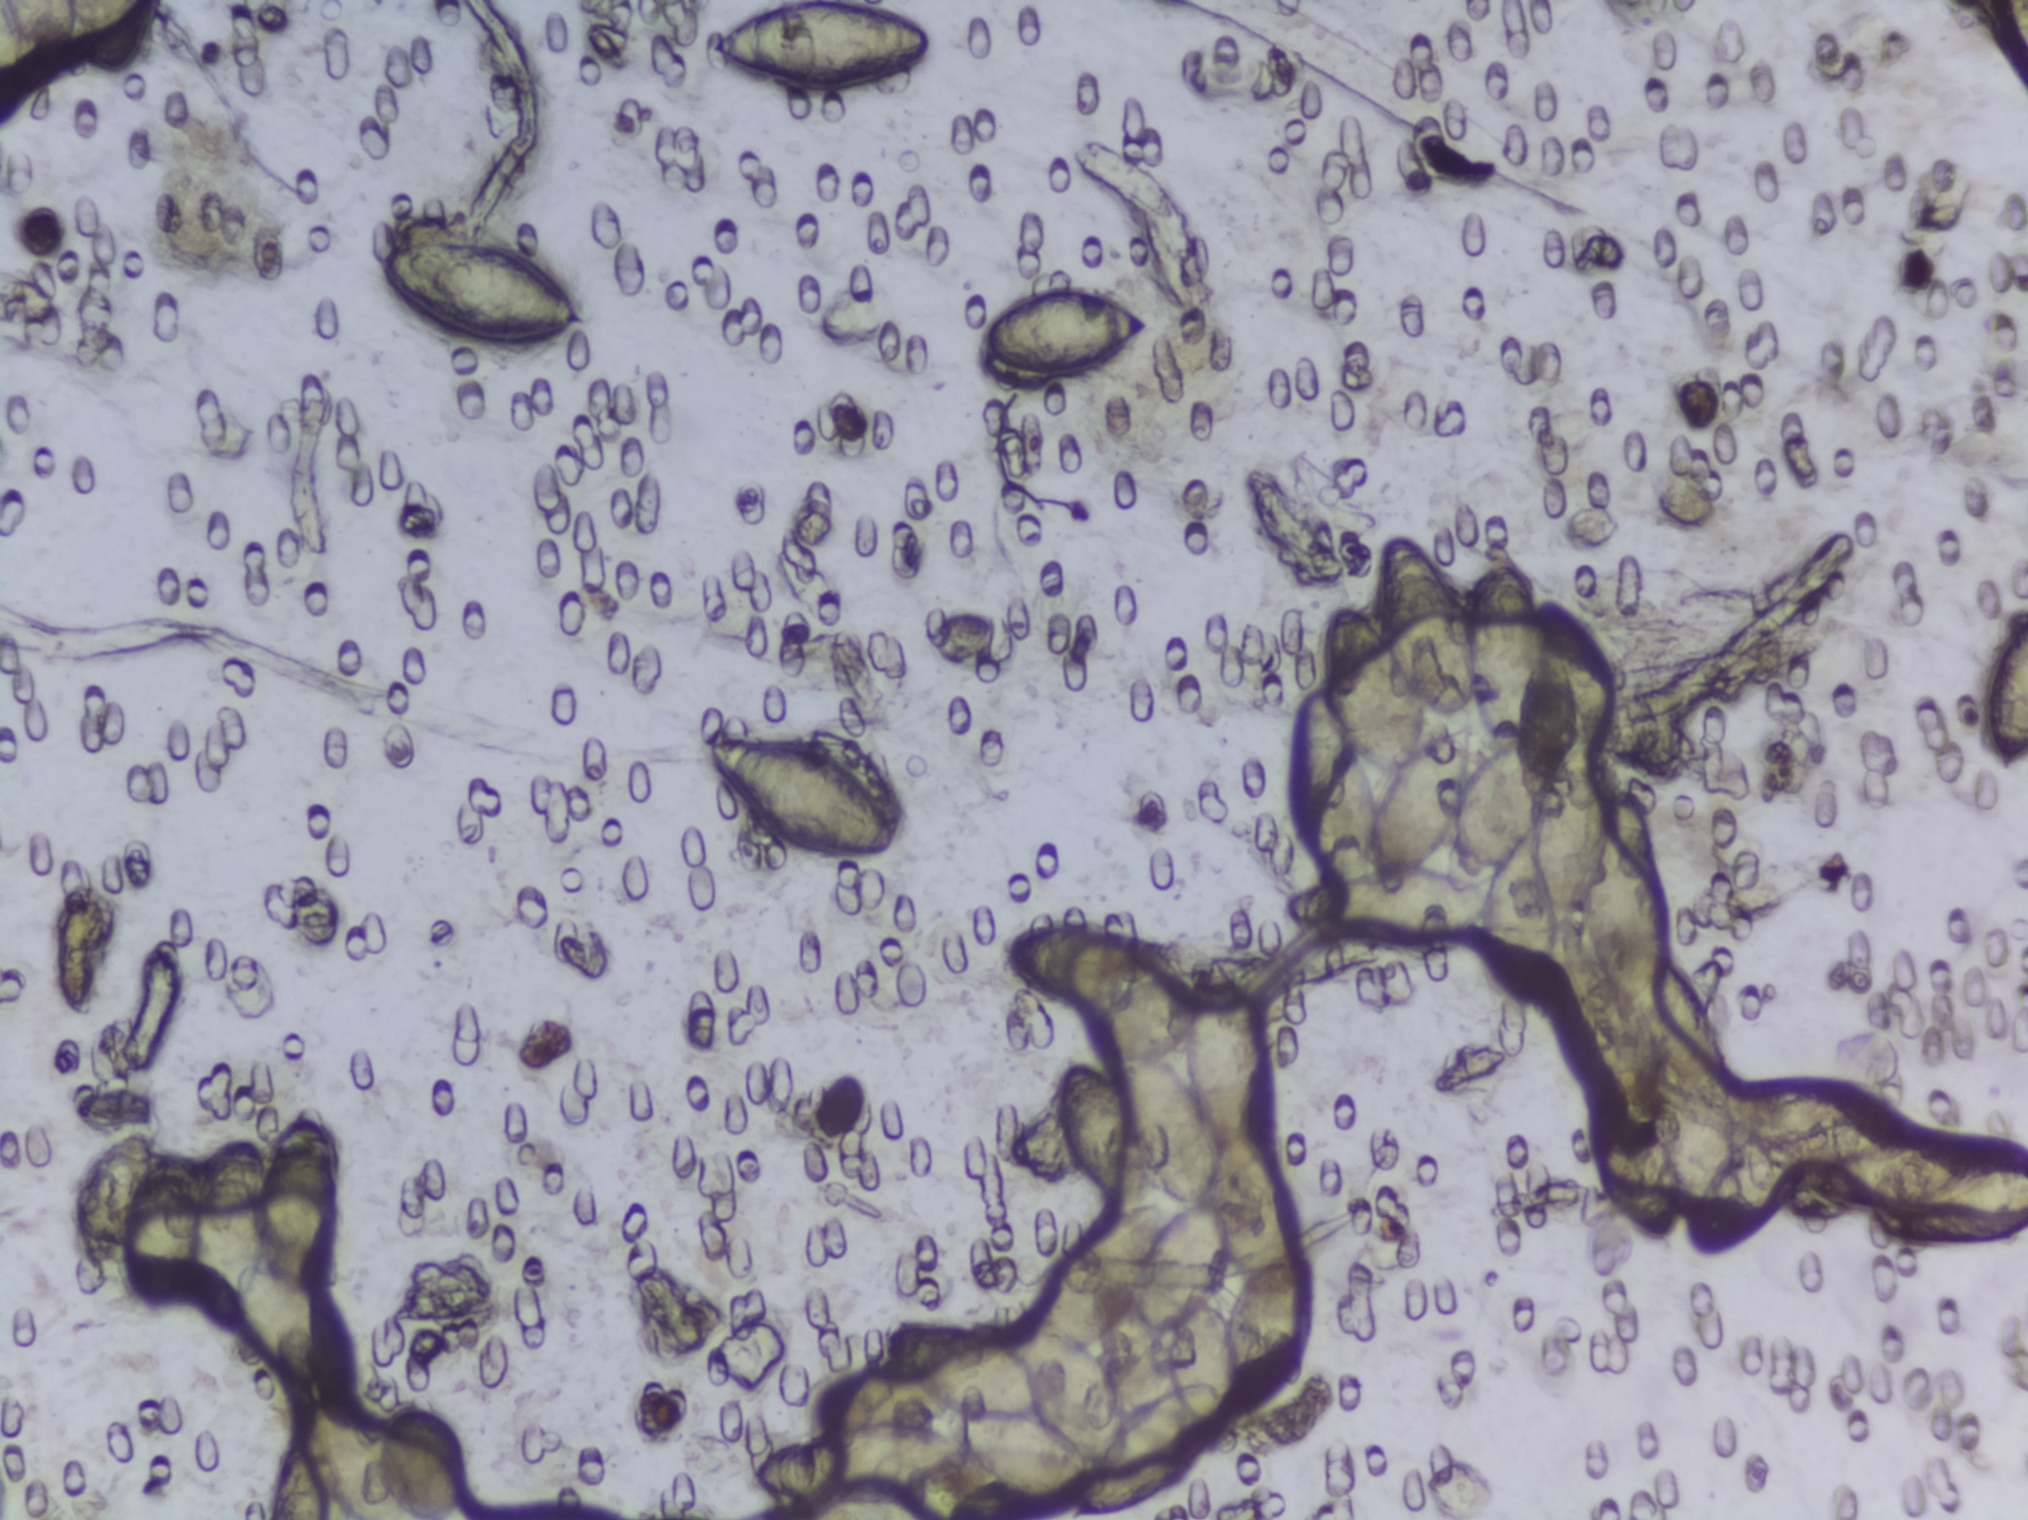
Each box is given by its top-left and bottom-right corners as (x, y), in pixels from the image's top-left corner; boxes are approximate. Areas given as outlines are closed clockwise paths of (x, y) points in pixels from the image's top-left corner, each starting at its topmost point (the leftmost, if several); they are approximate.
Outlined Schistosoma egg areas, left to right:
1. box top-left (0, 0), bottom-right (151, 128) (reaching the left and top edges of the frame)
2. box top-left (74, 1103), bottom-right (364, 1395) (eggs clustered together)
3. box top-left (264, 1396), bottom-right (469, 1519) (reaching the bottom edge of the frame)
4. box top-left (371, 231), bottom-right (595, 347)
5. box top-left (708, 728), bottom-right (901, 858)
6. box top-left (707, 0), bottom-right (932, 94) (reaching the top edge of the frame)
7. outline (1056, 917), (1116, 926), (1154, 948), (1169, 967), (1208, 957), (1257, 1012), (1275, 1065), (1275, 1098), (1260, 1143), (1287, 1188), (1295, 1246), (1305, 1264), (1302, 1336), (1280, 1396), (1254, 1418), (1244, 1418), (1235, 1396), (1225, 1431), (1176, 1487), (1163, 1500), (1123, 1514), (1065, 1519), (1063, 1505), (1032, 1519), (956, 1519), (911, 1498), (838, 1502), (762, 1490), (755, 1482), (757, 1460), (813, 1428), (800, 1412), (800, 1396), (812, 1380), (847, 1366), (895, 1367), (886, 1338), (899, 1327), (969, 1330), (1002, 1342), (1008, 1308), (1037, 1300), (1066, 1265), (1074, 1242), (1110, 1210), (1067, 1154), (1059, 1128), (1058, 1064), (1073, 1052), (1101, 1066), (1086, 1042), (1086, 1027), (1097, 1012), (1026, 985), (1001, 951), (1014, 929) (eggs clustered together; reaching the bottom edge of the frame)
8. box top-left (969, 282), bottom-right (1151, 379)
9. outline (1401, 534), (1423, 538), (1465, 601), (1485, 556), (1510, 548), (1543, 594), (1567, 598), (1608, 638), (1620, 673), (1620, 708), (1615, 740), (1601, 757), (1606, 798), (1636, 791), (1647, 802), (1665, 912), (1663, 954), (1697, 983), (1728, 1053), (1731, 1116), (1793, 1089), (1859, 1089), (1895, 1101), (1903, 1111), (1903, 1123), (1877, 1156), (1914, 1134), (2010, 1135), (2014, 1152), (2001, 1165), (2027, 1167), (2022, 1232), (1973, 1246), (1903, 1239), (1878, 1229), (1866, 1208), (1837, 1205), (1803, 1190), (1802, 1174), (1810, 1167), (1803, 1166), (1783, 1209), (1746, 1239), (1699, 1246), (1685, 1215), (1676, 1238), (1656, 1245), (1607, 1203), (1581, 1123), (1584, 1102), (1598, 1089), (1625, 1090), (1645, 1106), (1658, 1063), (1638, 1036), (1629, 1007), (1604, 980), (1585, 917), (1572, 940), (1558, 936), (1545, 992), (1530, 1006), (1492, 973), (1479, 931), (1452, 948), (1376, 951), (1326, 941), (1293, 922), (1286, 889), (1326, 872), (1314, 844), (1302, 846), (1289, 821), (1287, 704), (1316, 681), (1326, 605), (1353, 603), (1373, 614), (1375, 558), (1384, 541) (eggs clustered together; reaching the right edge of the frame)
10. box top-left (1983, 606), bottom-right (2027, 773) (reaching the right edge of the frame)
Eggs that touch can end up inside the same outlined area.
Photograph from an automated digital microscope: urine filter membrane, 4× objective.